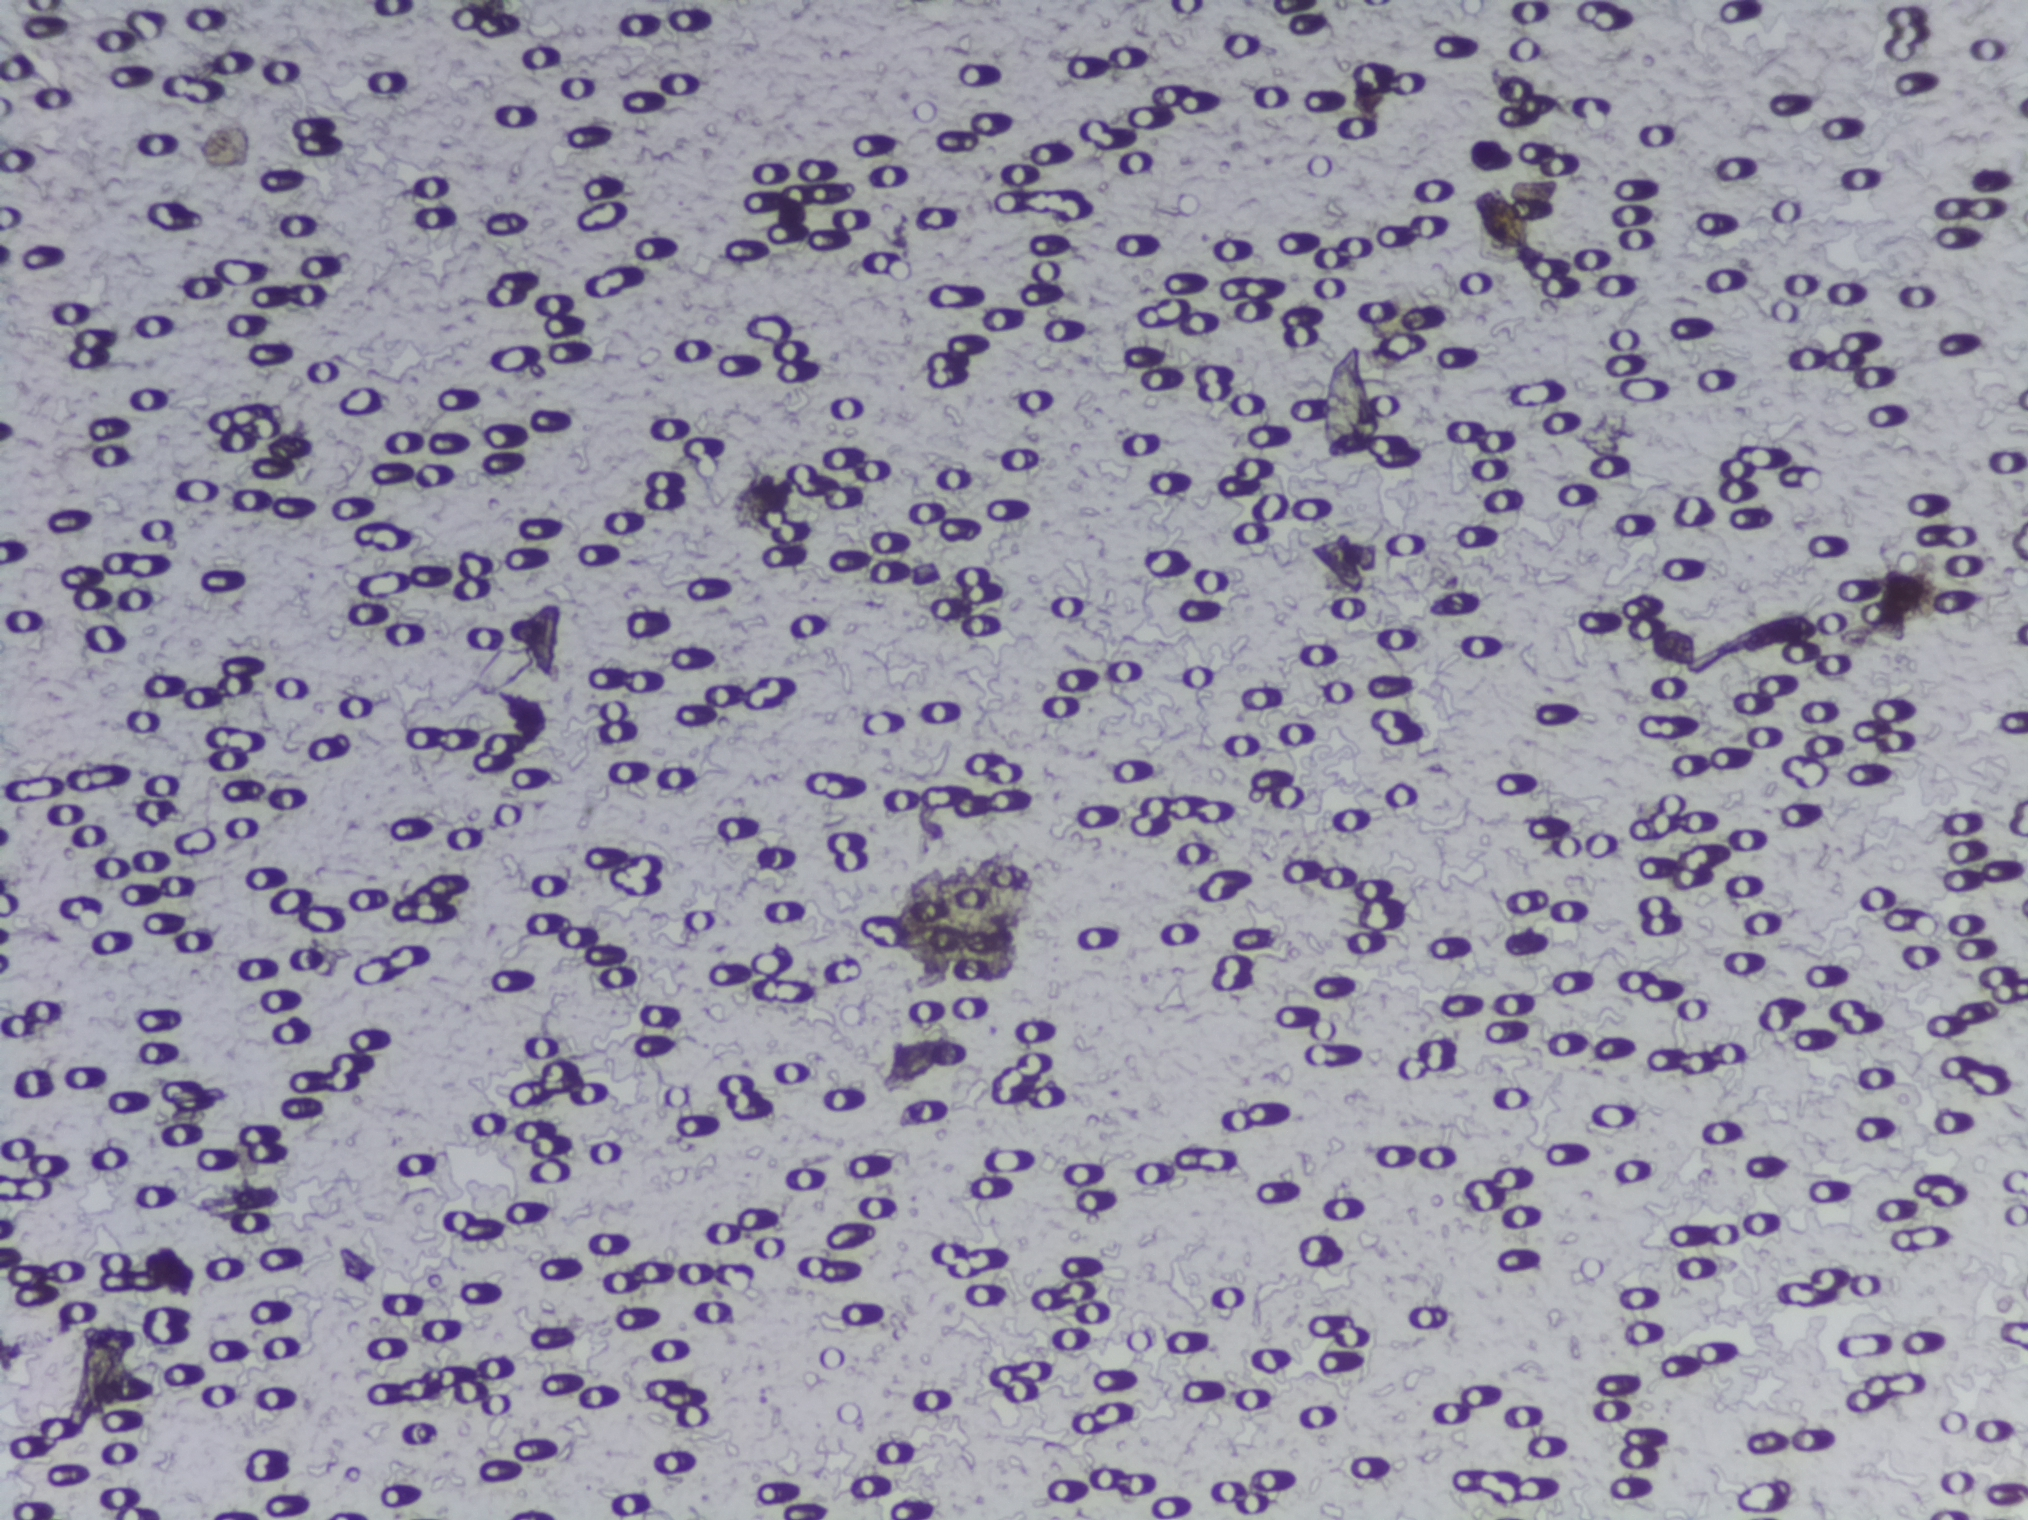
One field of view of a urine filter membrane, 4× objective, 2028 × 1520 pixels.
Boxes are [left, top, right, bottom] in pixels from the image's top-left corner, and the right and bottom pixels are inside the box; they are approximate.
{"schistosoma_egg_areas_xyxy_px": [[885, 850, 1040, 971]]}
An outlined area can hold more than one egg.